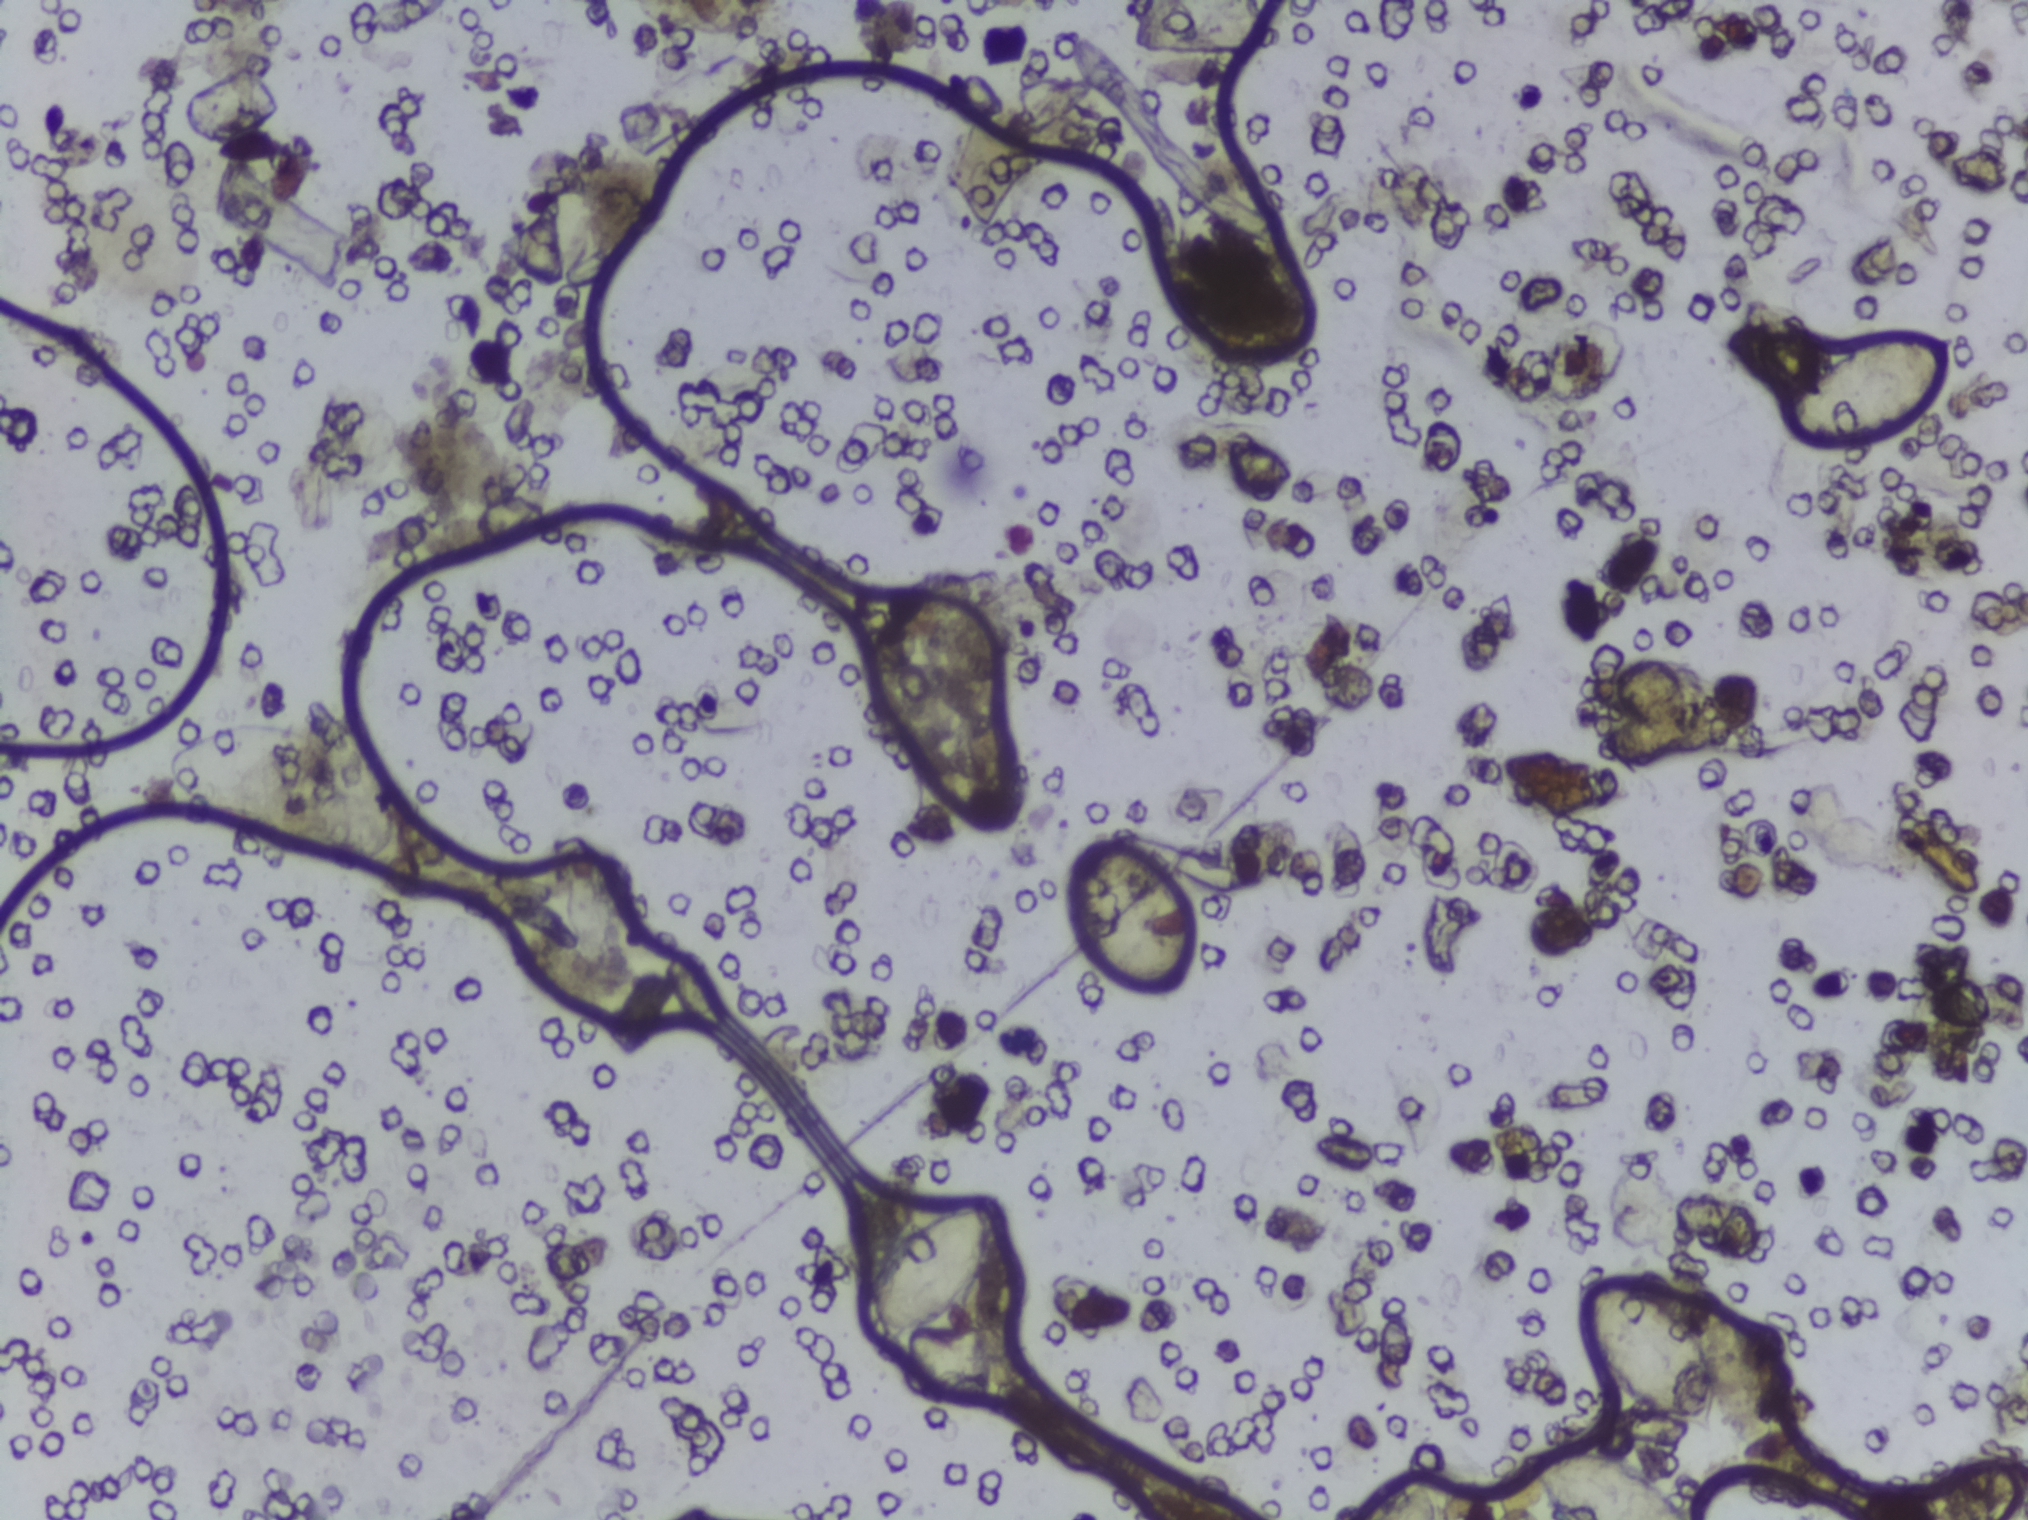
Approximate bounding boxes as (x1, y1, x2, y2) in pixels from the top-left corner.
Findings: six areas outlined as Schistosoma eggs. Locations, left to right: (168, 720, 355, 826); (867, 1197, 1004, 1342); (1365, 1473, 1436, 1519) (reaching the bottom edge of the frame); (1522, 1449, 1690, 1519) (reaching the bottom edge of the frame); (1575, 1280, 1714, 1435); (1786, 334, 1953, 444). A single outlined area may contain several eggs. Any one outlined egg may, rarely, be S. mansoni rather than S. haematobium.
Urine filtration membrane under a 4× objective, photographed by an automated digital microscope.